Urine filtration membrane under a 4× objective, photographed by an automated digital microscope. The field of view is about 1.5 mm × 1.1 mm.
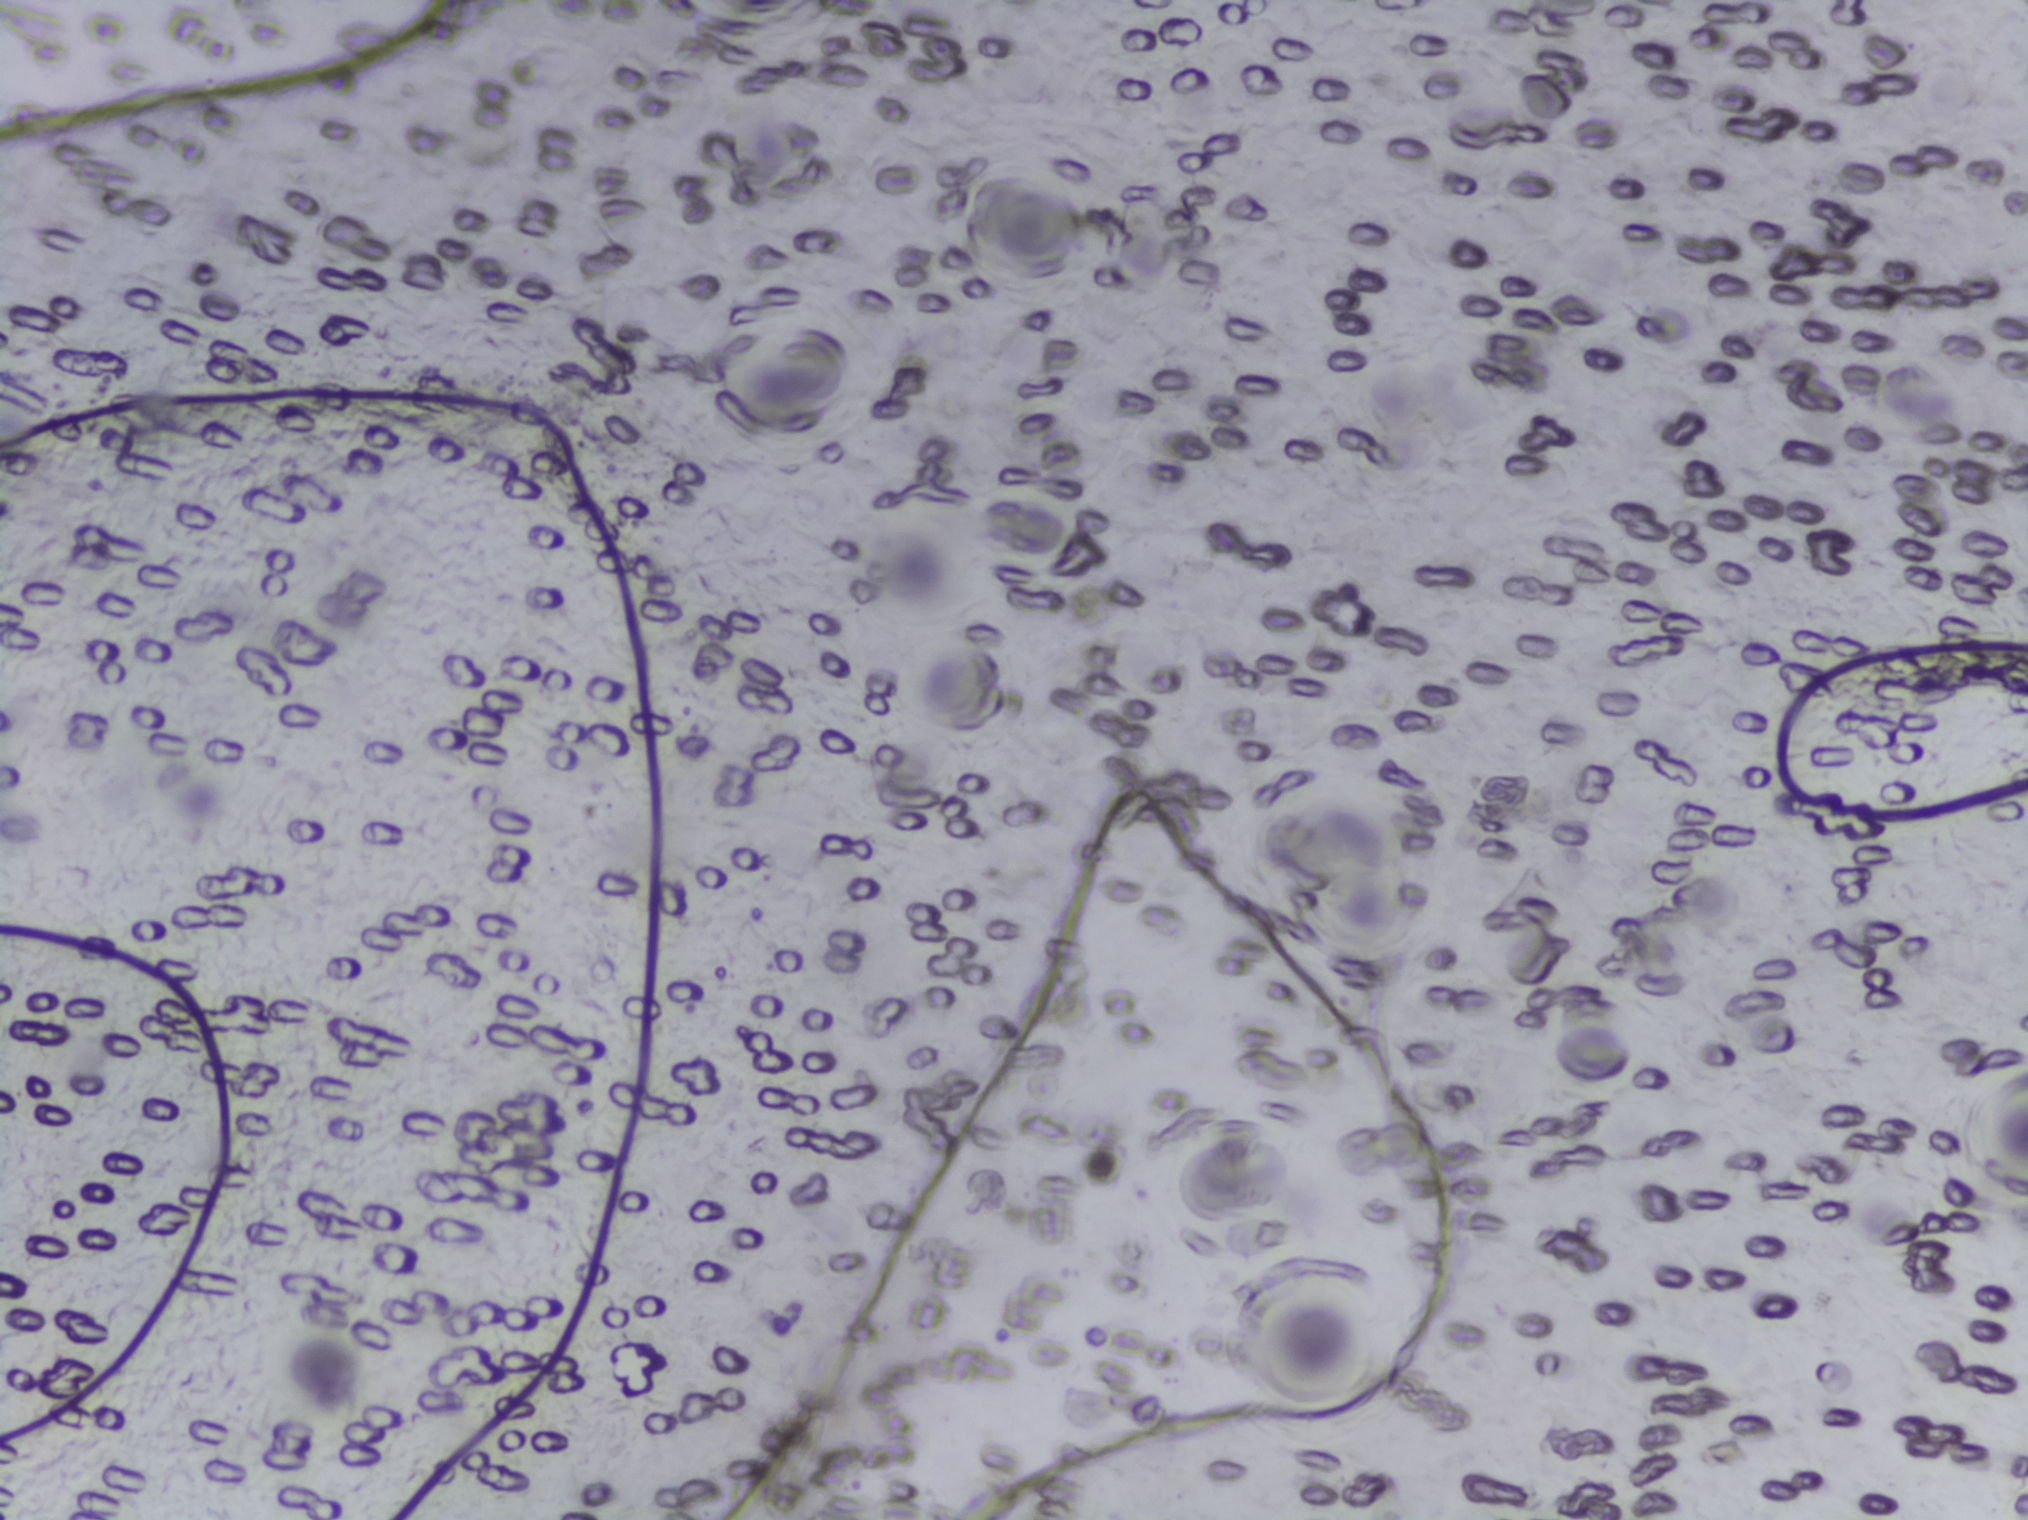
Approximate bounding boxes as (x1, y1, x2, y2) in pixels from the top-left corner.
The expert annotation outlines no Schistosoma egg in this image.